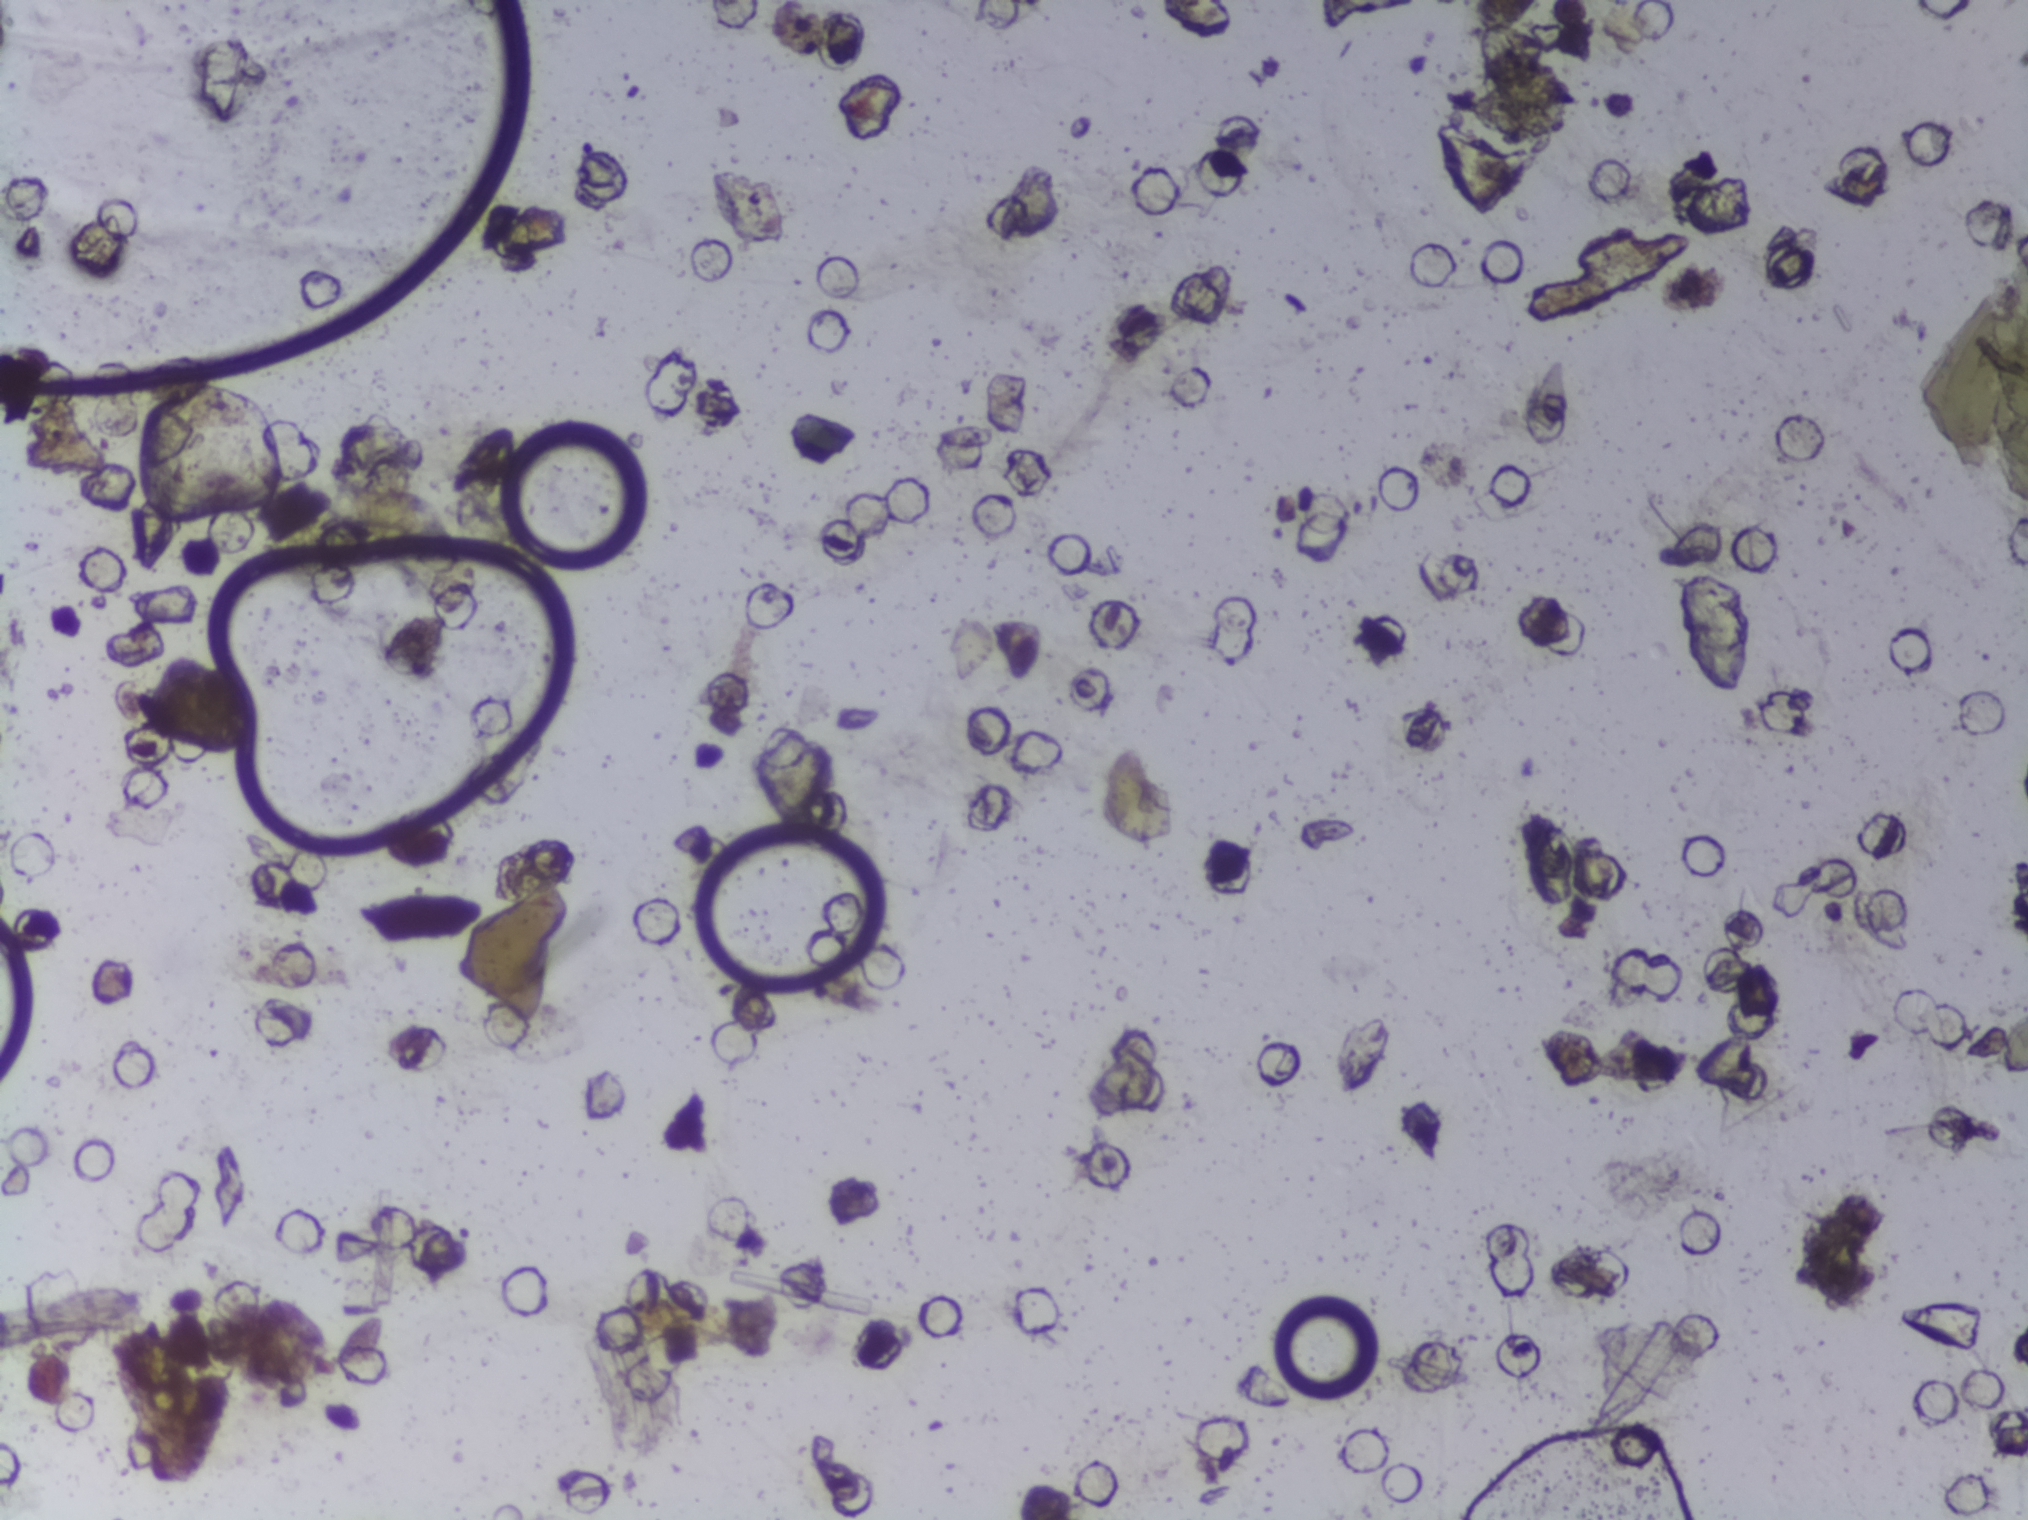
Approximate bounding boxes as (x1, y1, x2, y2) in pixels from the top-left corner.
No area of this image was outlined as a Schistosoma egg.
Urine filter membrane photographed through a 4× microscope objective. The field of view is about 1.5 mm × 1.1 mm.